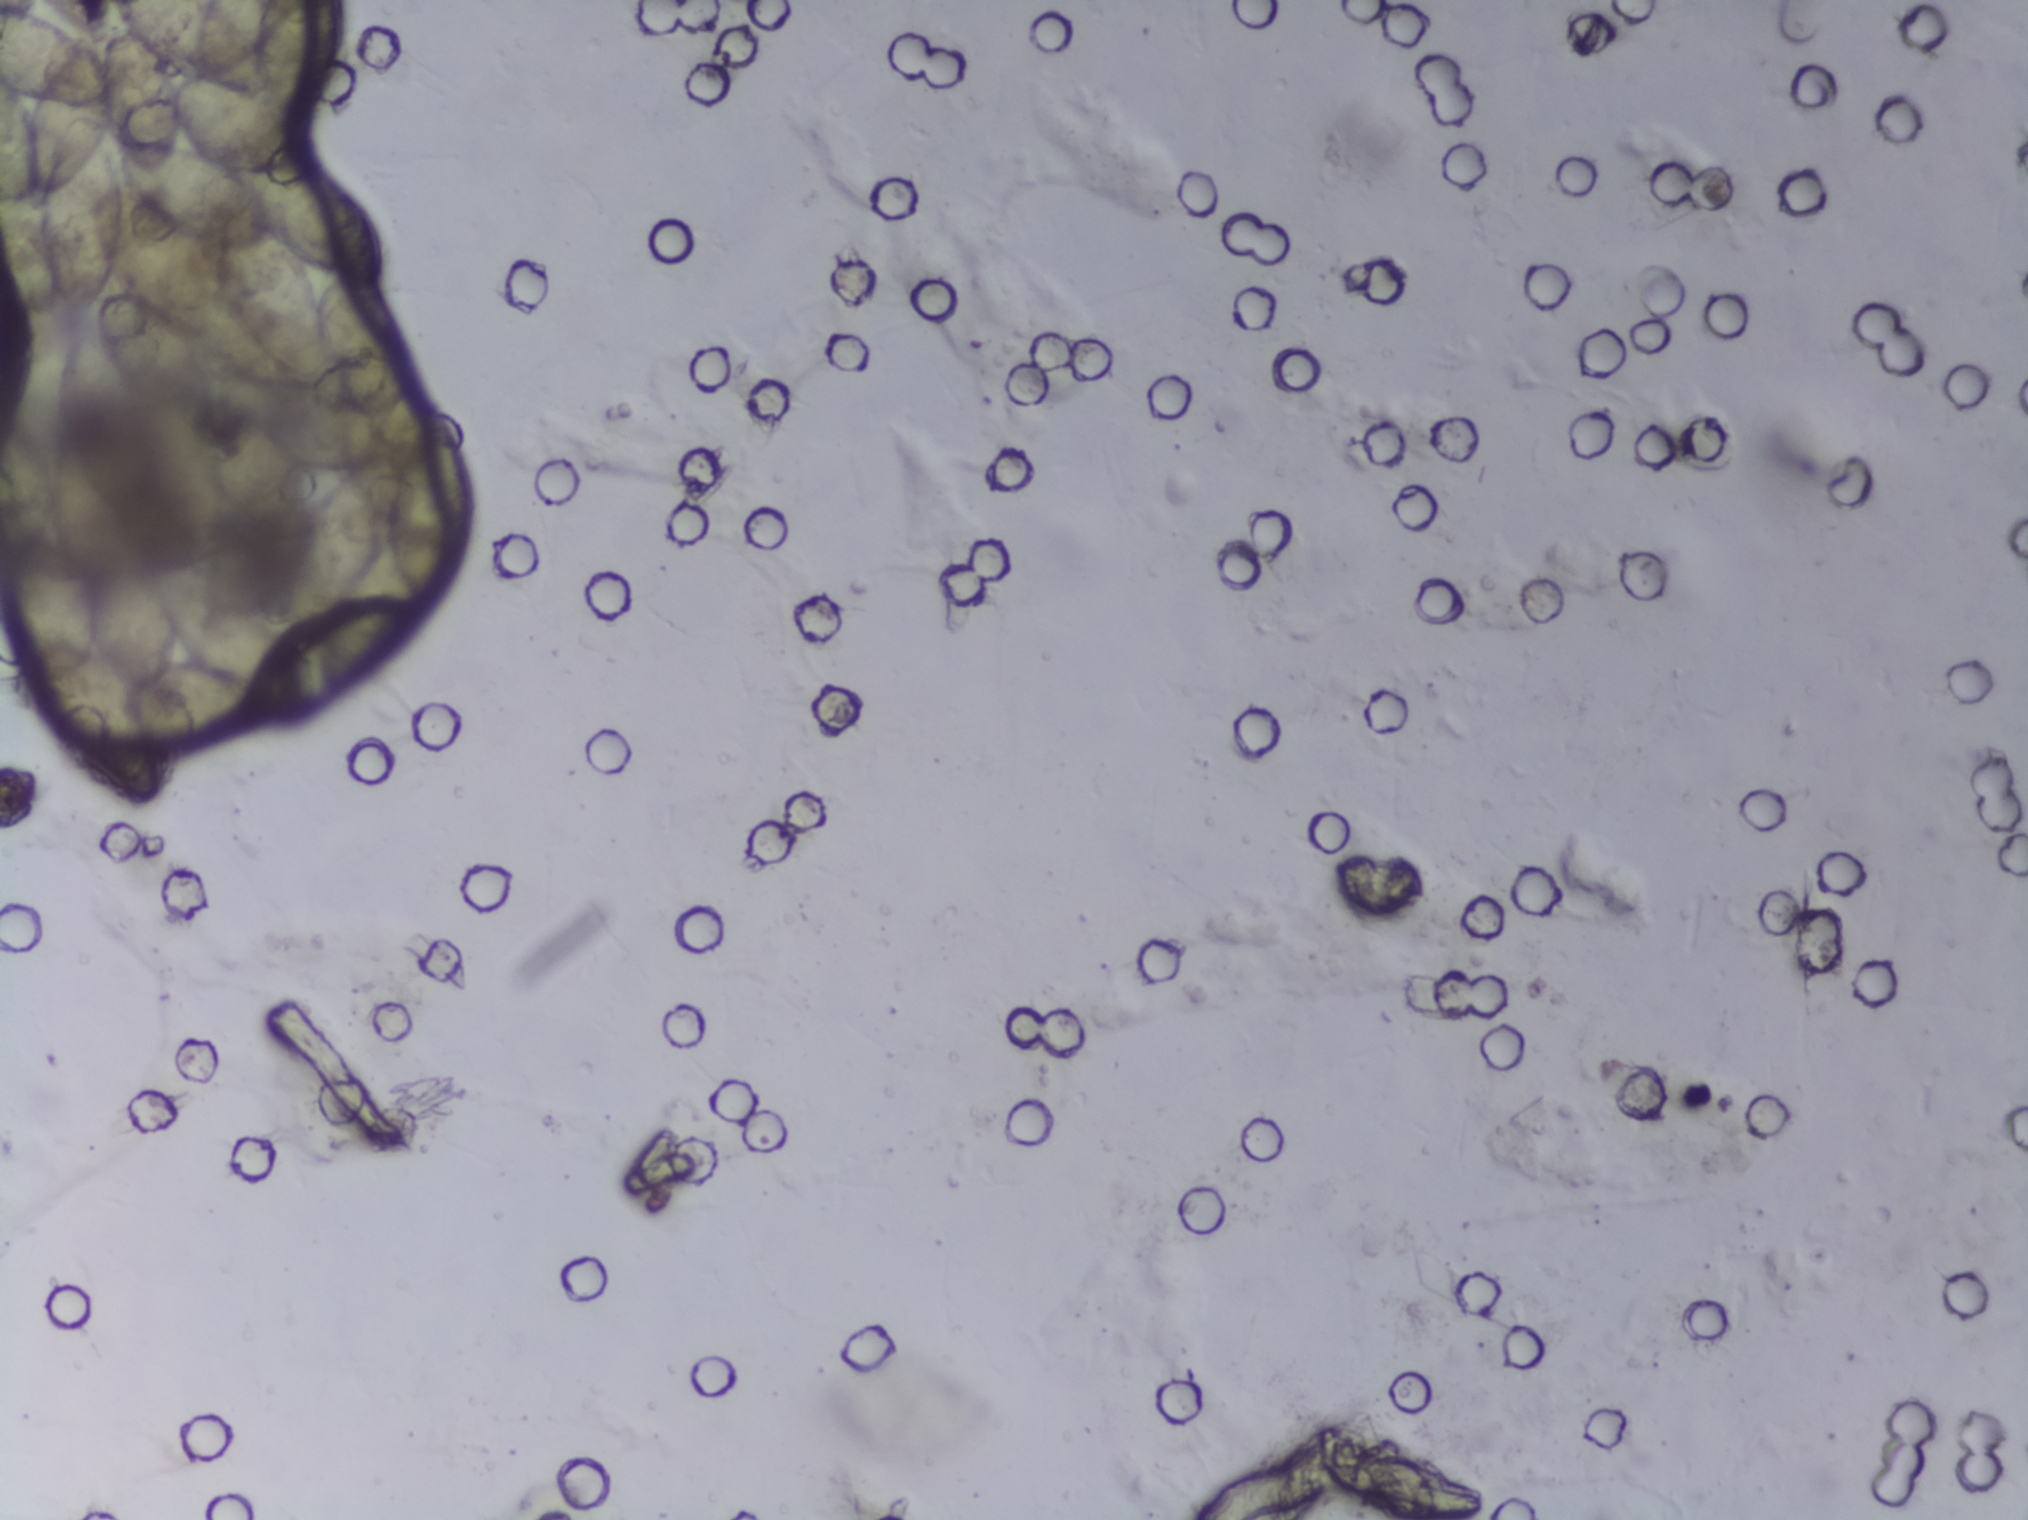
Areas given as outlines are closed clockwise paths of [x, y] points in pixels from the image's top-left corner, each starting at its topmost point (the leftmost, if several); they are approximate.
Schistosoma eggs are outlined in one area of this image: outline [0, 0], [36, 6], [33, 0], [340, 0], [334, 61], [298, 118], [304, 141], [328, 157], [346, 193], [384, 227], [388, 271], [379, 279], [416, 359], [411, 390], [456, 413], [470, 431], [470, 444], [459, 454], [477, 493], [474, 545], [450, 587], [418, 598], [419, 627], [356, 686], [322, 705], [259, 716], [206, 741], [161, 742], [163, 794], [153, 804], [111, 799], [49, 728], [9, 576], [9, 516], [0, 485], [2, 387], [14, 390], [18, 337], [41, 310], [14, 301], [0, 268] (eggs clustered together; reaching the left and top edges of the frame; with gaps inside, about 5.5% of the space inside its outline). A single outlined area may contain several eggs.
Urine filter membrane photographed through a 4× microscope objective.